Urine filtration membrane under a 4× objective, photographed by an automated digital microscope.
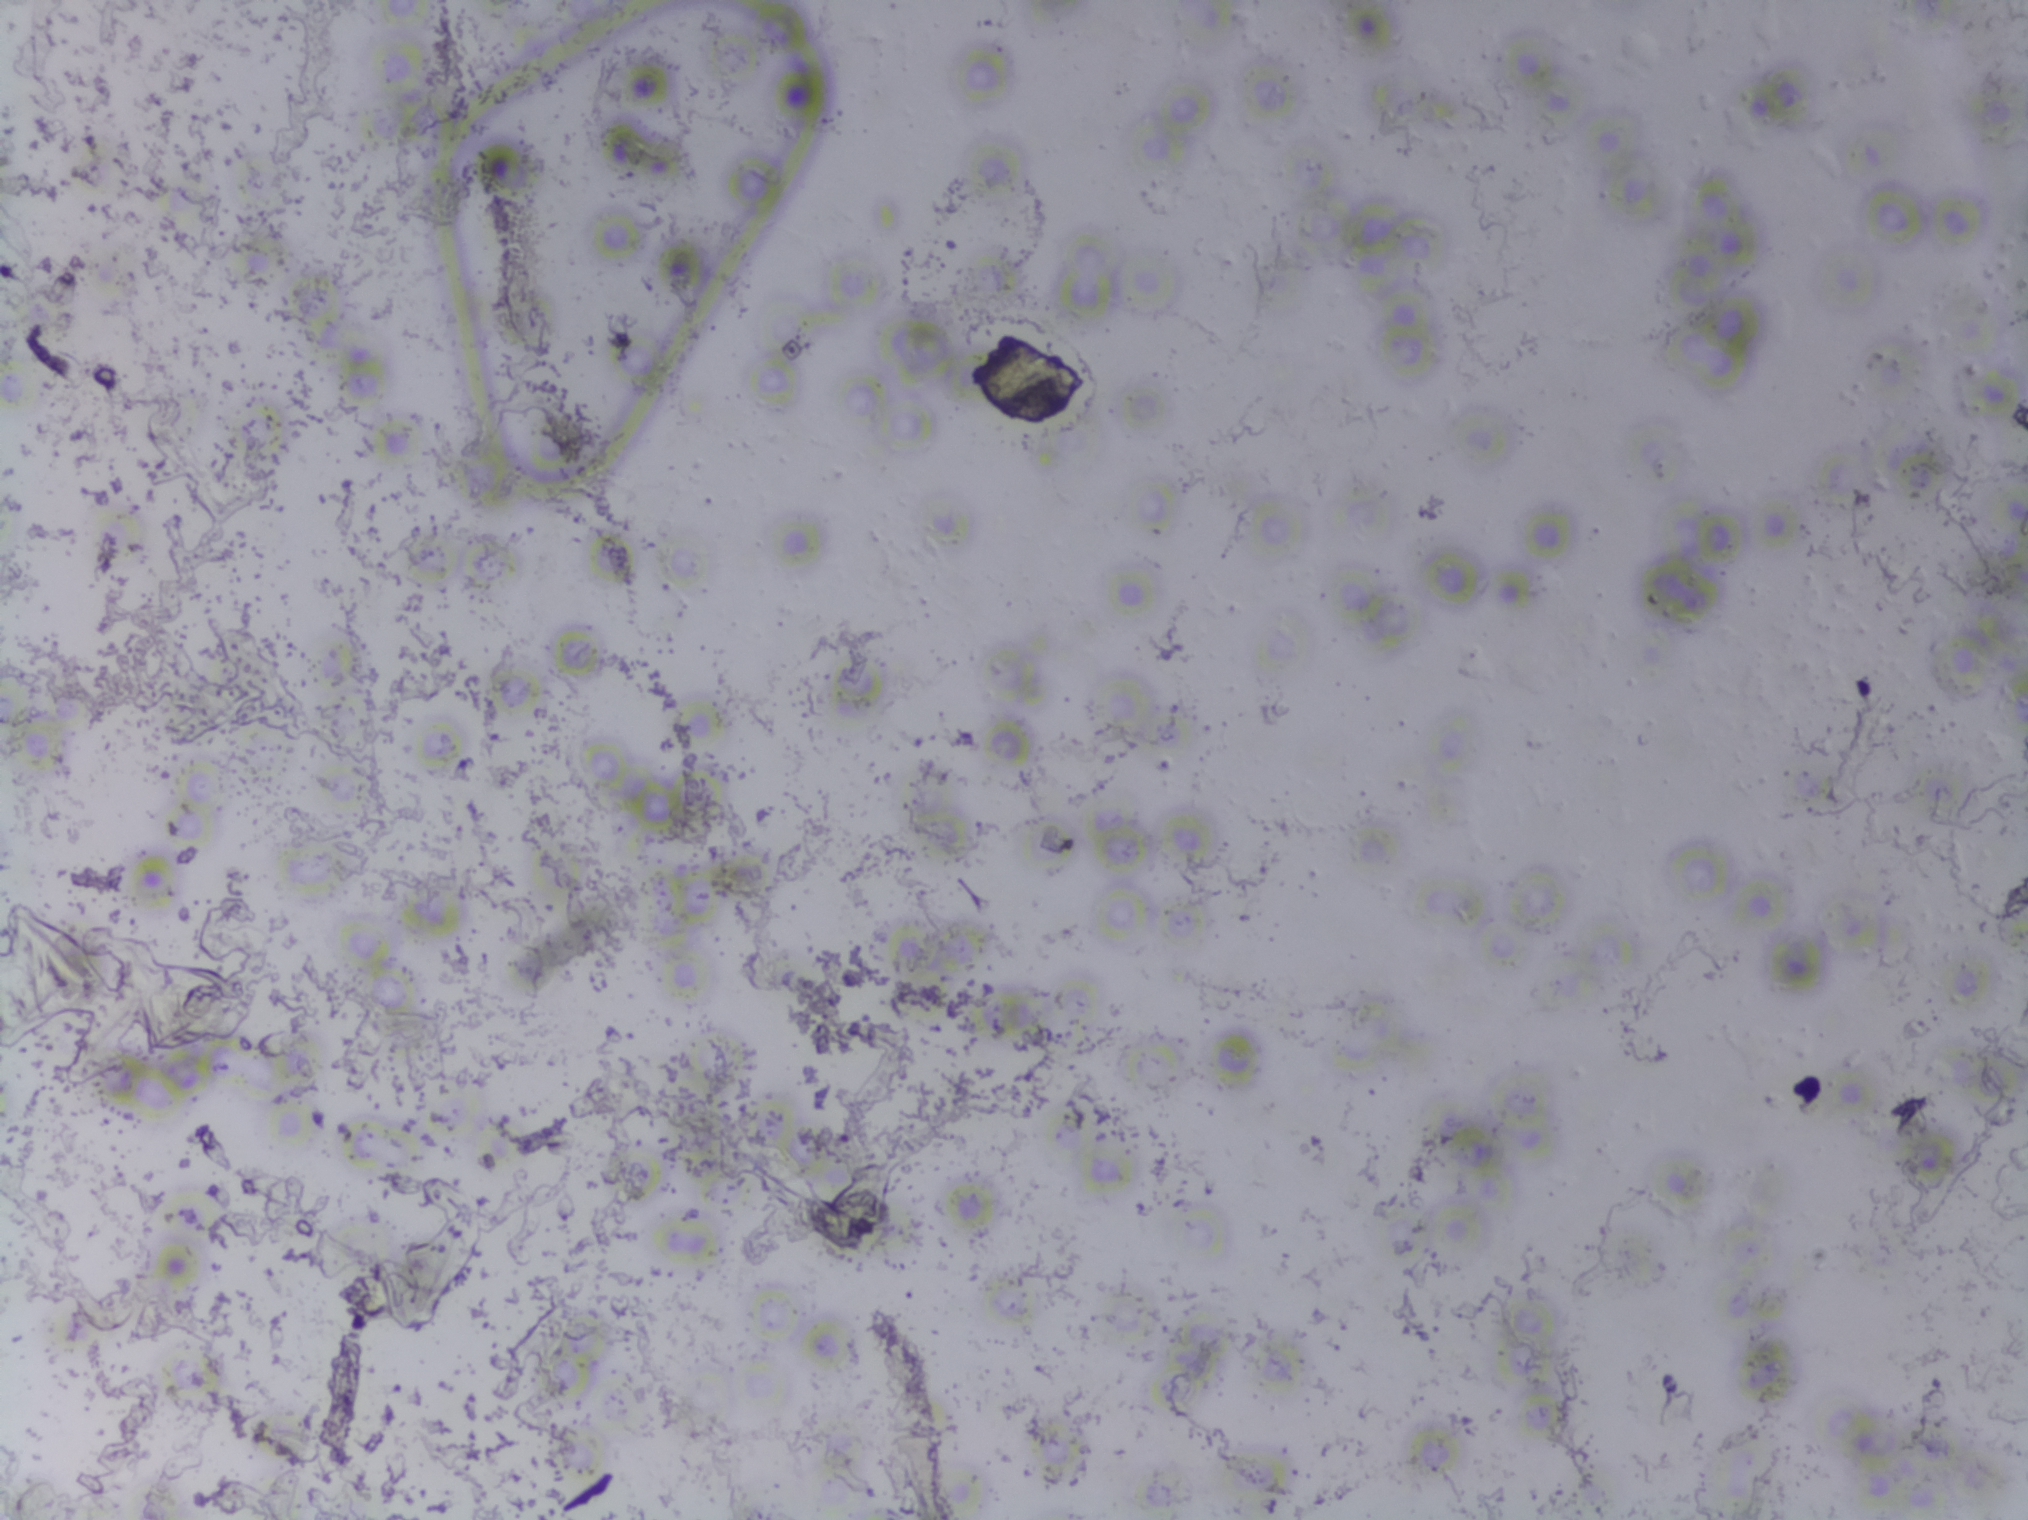
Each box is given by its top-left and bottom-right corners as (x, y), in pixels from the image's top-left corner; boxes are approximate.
Schistosoma eggs: none outlined.